One field of view of a urine filter membrane, 4× objective, 2028 × 1520 pixels.
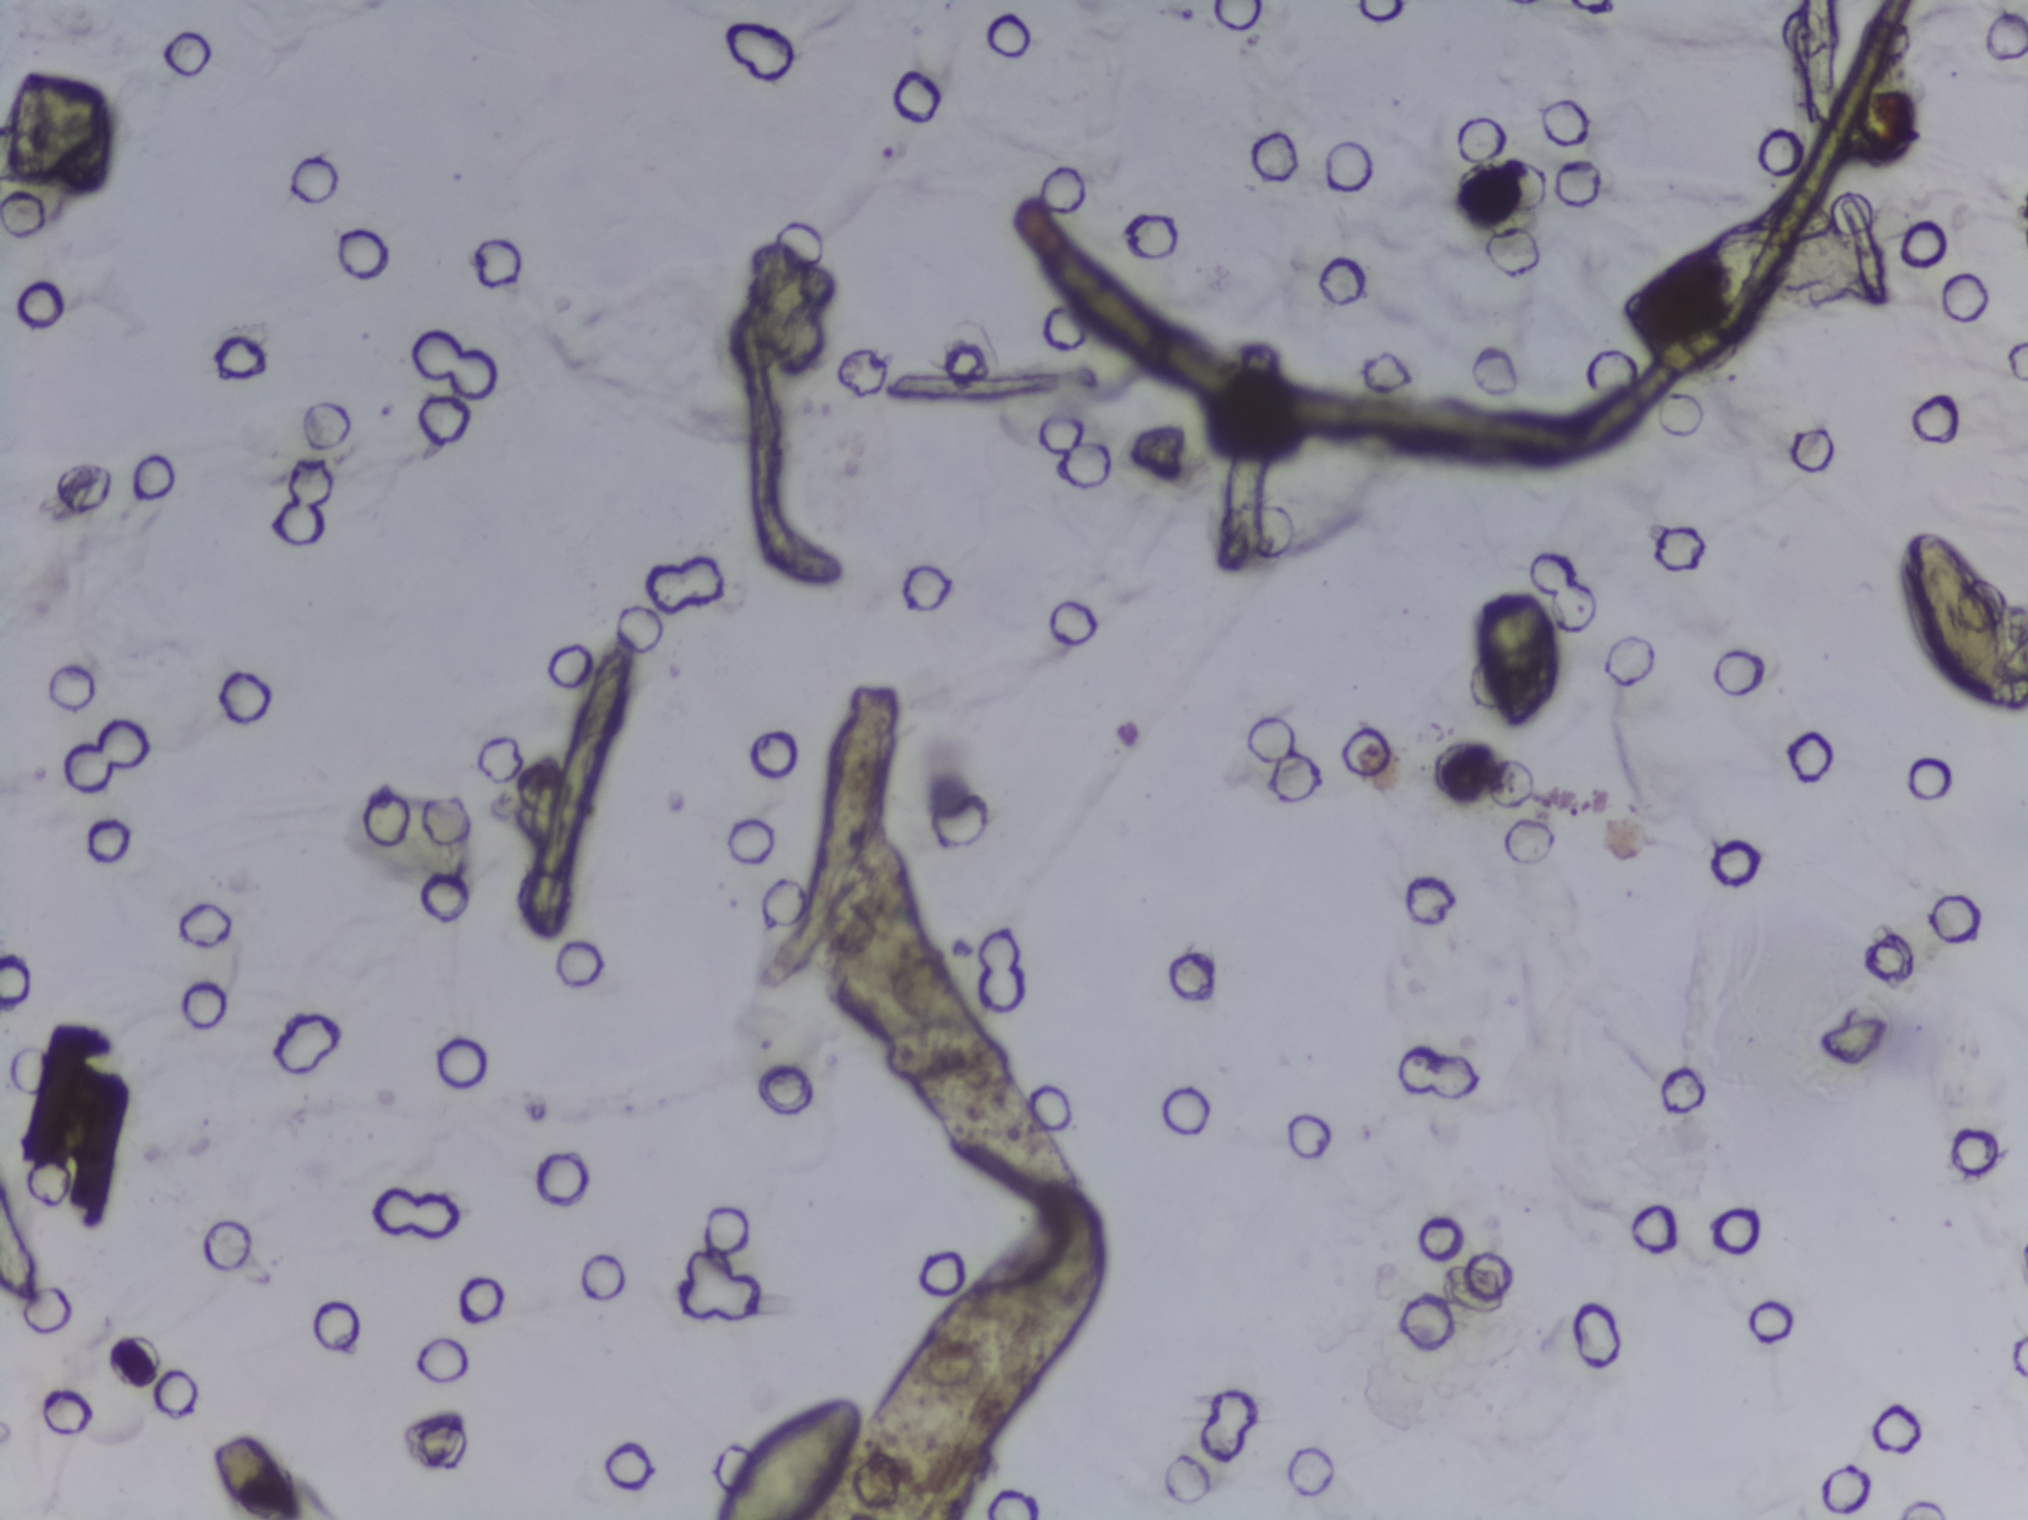
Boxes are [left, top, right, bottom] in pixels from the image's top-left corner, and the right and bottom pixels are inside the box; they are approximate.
{"schistosoma_egg_areas_xyxy_px": [[706, 1391, 867, 1519], [1899, 529, 2013, 705]]} Area 1 reaches the bottom edge of the frame.
An outlined area can hold more than one egg.